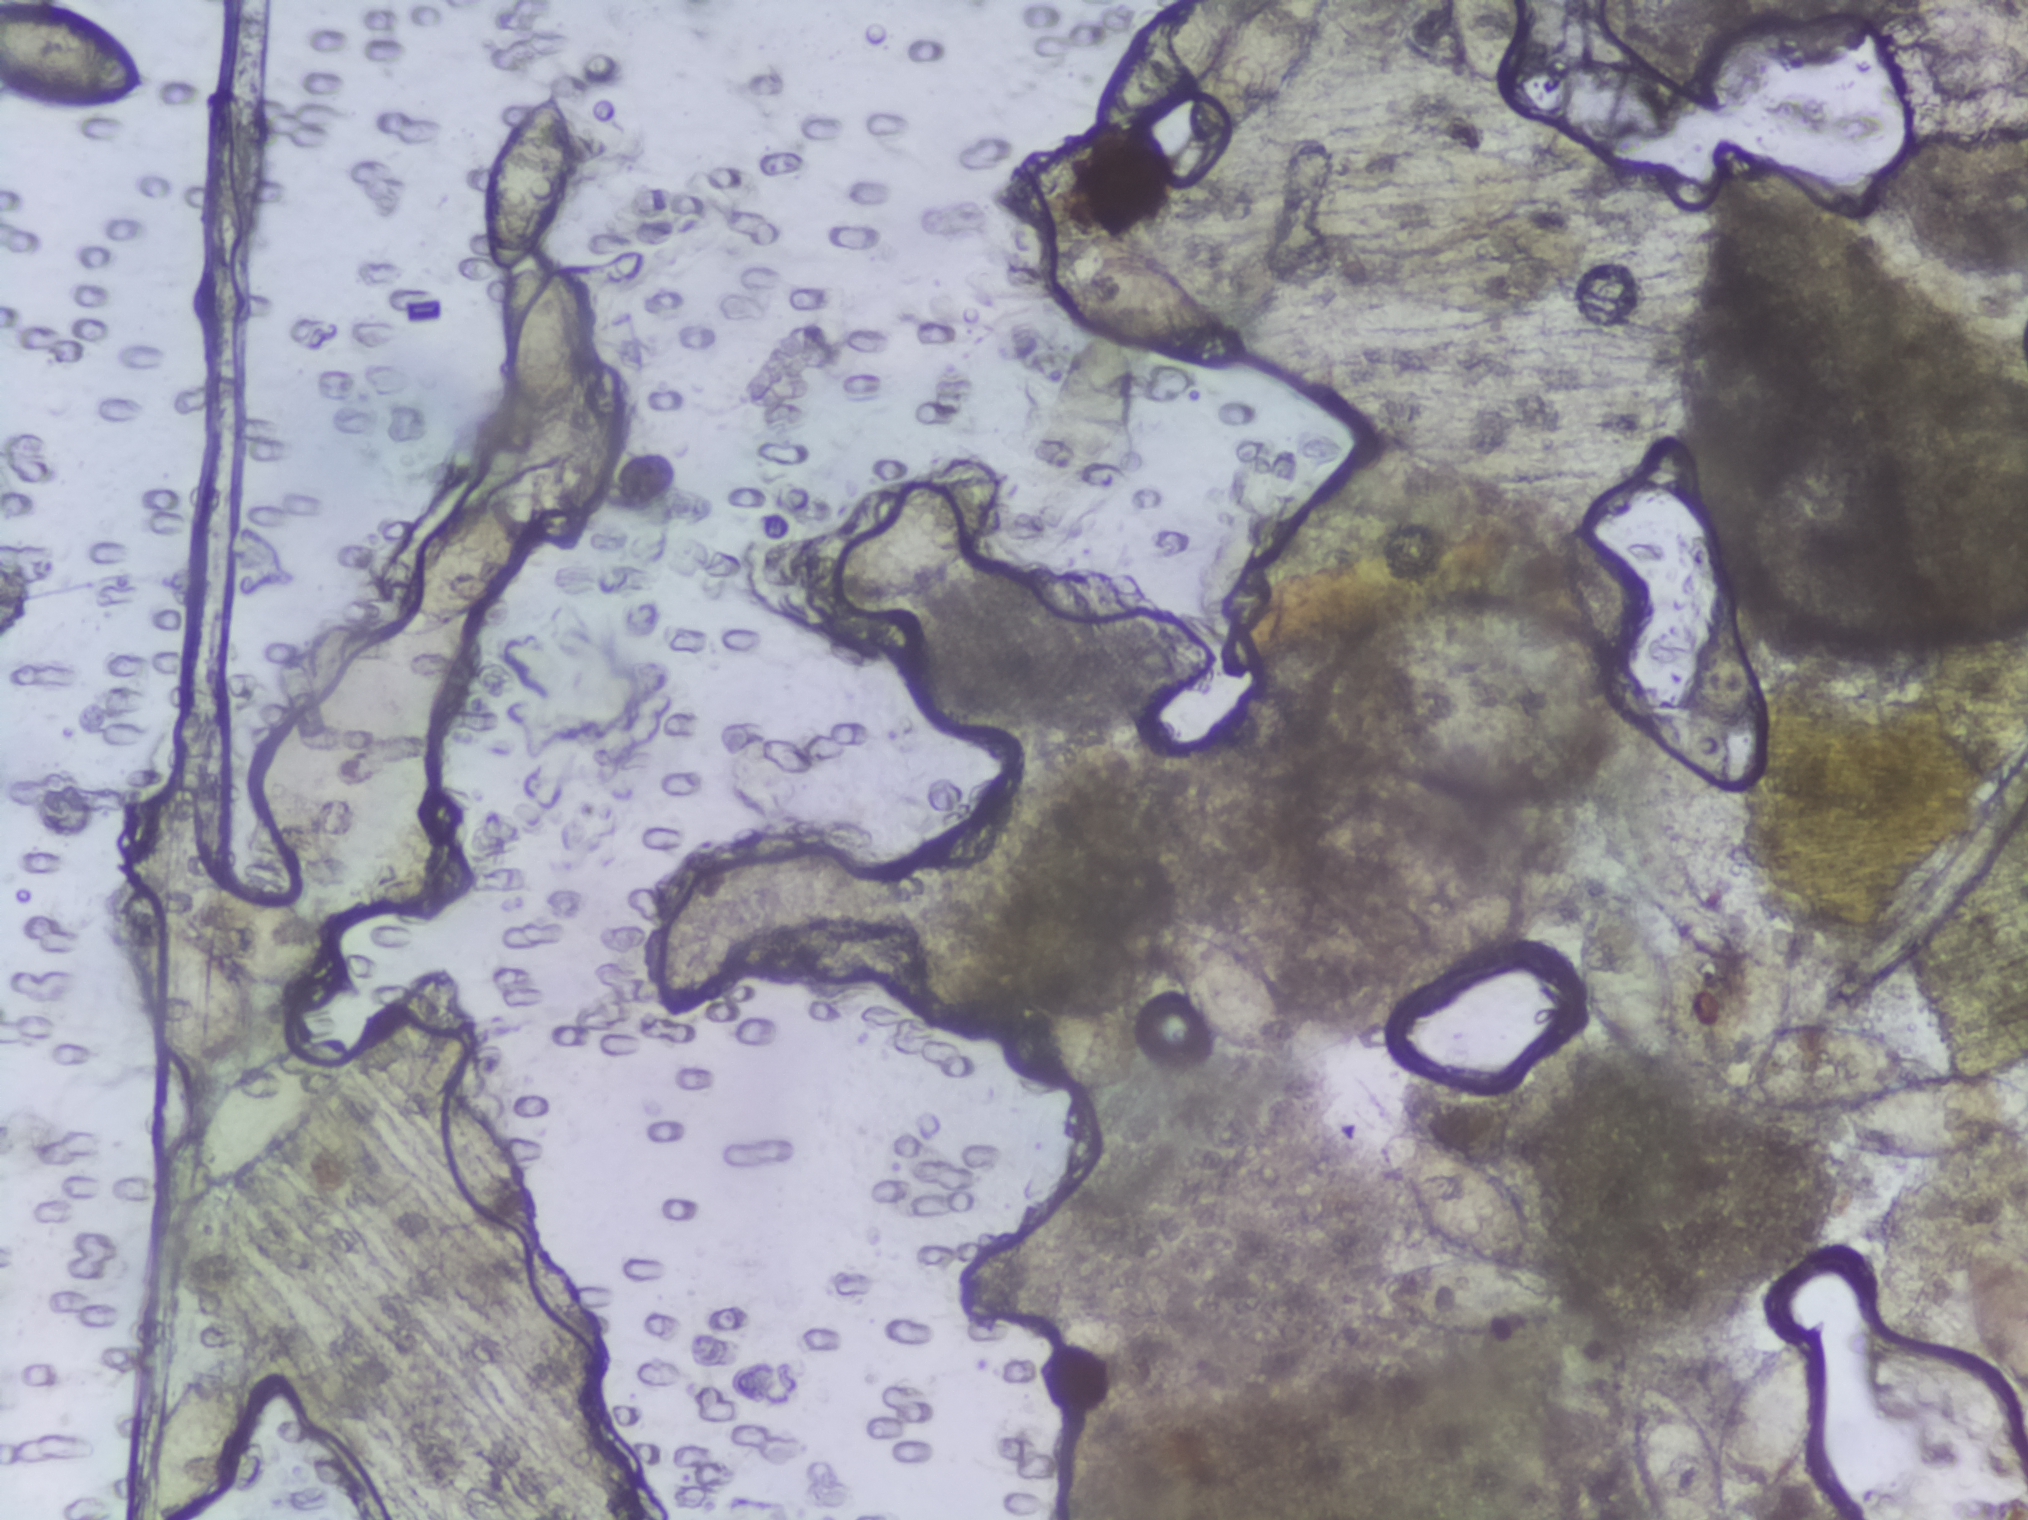
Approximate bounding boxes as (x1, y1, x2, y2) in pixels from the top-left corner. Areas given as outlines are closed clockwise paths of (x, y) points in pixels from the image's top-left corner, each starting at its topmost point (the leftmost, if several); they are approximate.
Schistosoma egg areas, outlined: box (0, 0, 150, 117) (reaching the left and top edges of the frame); box (127, 878, 363, 1076); box (148, 1346, 254, 1519) (reaching the bottom edge of the frame); box (190, 1031, 351, 1186); outline (559, 449), (575, 454), (576, 471), (548, 527), (511, 575), (453, 623), (400, 634), (393, 611), (398, 578), (433, 521), (499, 474); box (478, 84, 590, 416); box (827, 467, 1011, 601); box (1051, 232, 1235, 371); box (1092, 0, 1331, 145) (reaching the top edge of the frame); box (1163, 929, 1295, 1054); box (1374, 1129, 1578, 1338); box (1394, 0, 1591, 93) (reaching the top edge of the frame); box (1576, 885, 1679, 1074); box (1625, 1312, 1831, 1519) (reaching the bottom edge of the frame); outline (1773, 913), (1785, 916), (1796, 955), (1786, 1027), (1795, 1019), (1866, 1024), (1894, 1036), (1913, 1073), (1978, 1067), (2022, 1080), (2027, 1120), (1966, 1156), (1889, 1162), (1815, 1142), (1805, 1129), (1810, 1113), (1724, 1100), (1708, 1075), (1699, 993), (1708, 966), (1724, 948) (reaching the right edge of the frame); box (1954, 1226, 2027, 1401) (reaching the right edge of the frame). An outlined area can hold more than one egg.
Urine filtration membrane under a 4× objective, photographed by an automated digital microscope.